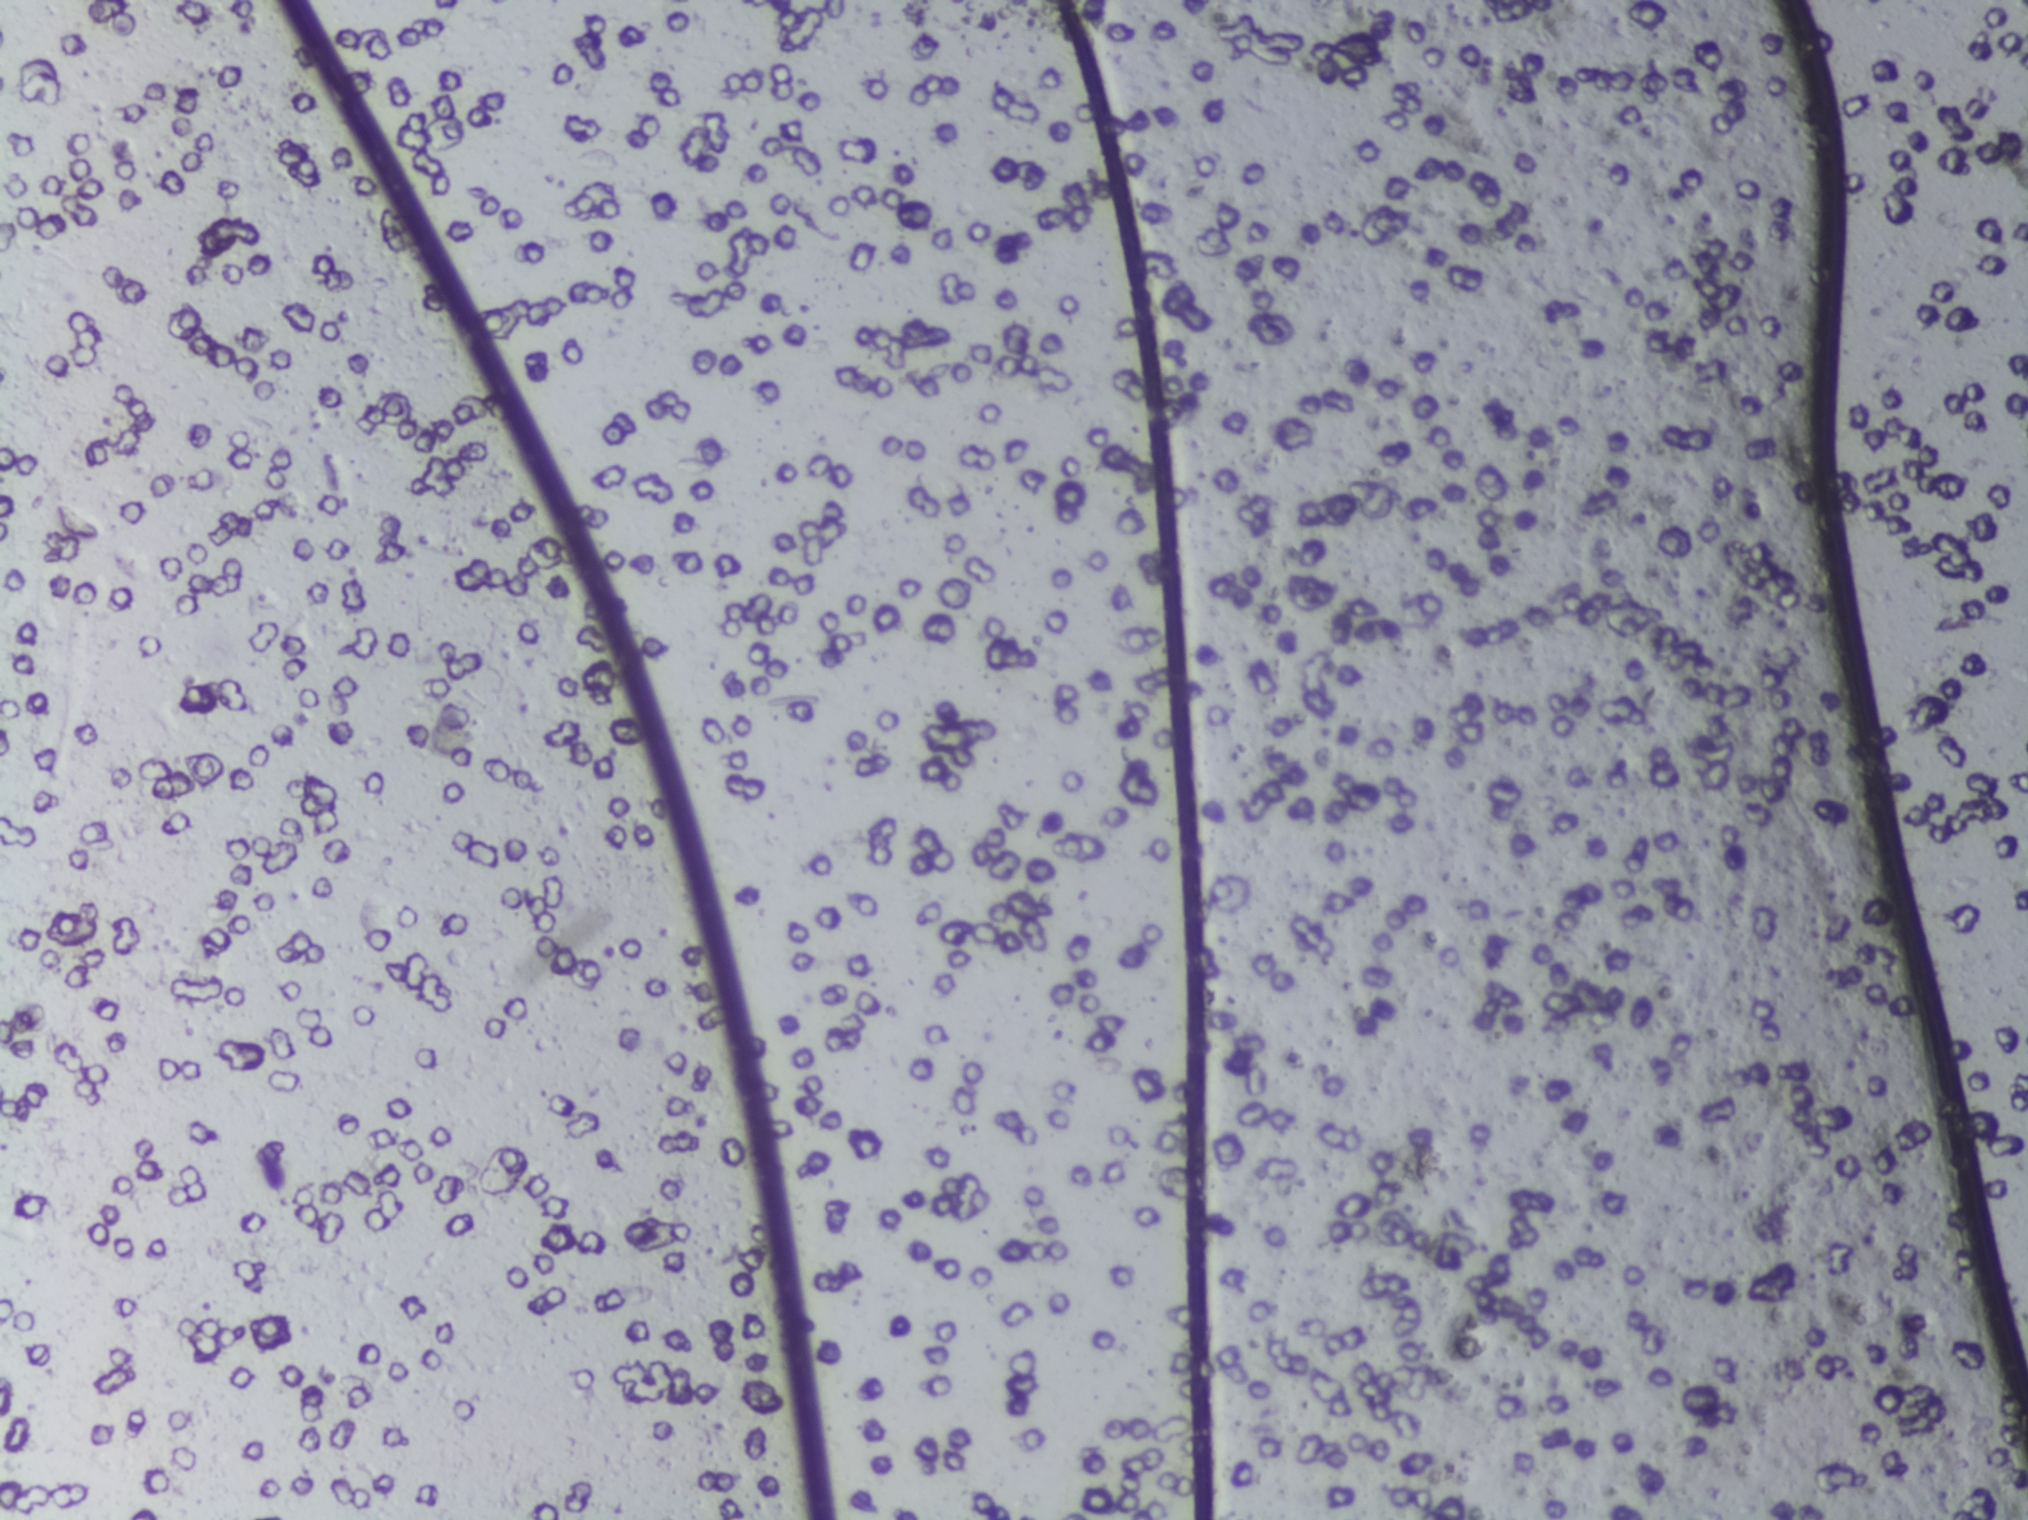
Photograph from an automated digital microscope: urine filter membrane, 4× objective.
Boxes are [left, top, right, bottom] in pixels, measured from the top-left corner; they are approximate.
No area of this image was outlined as a Schistosoma egg.